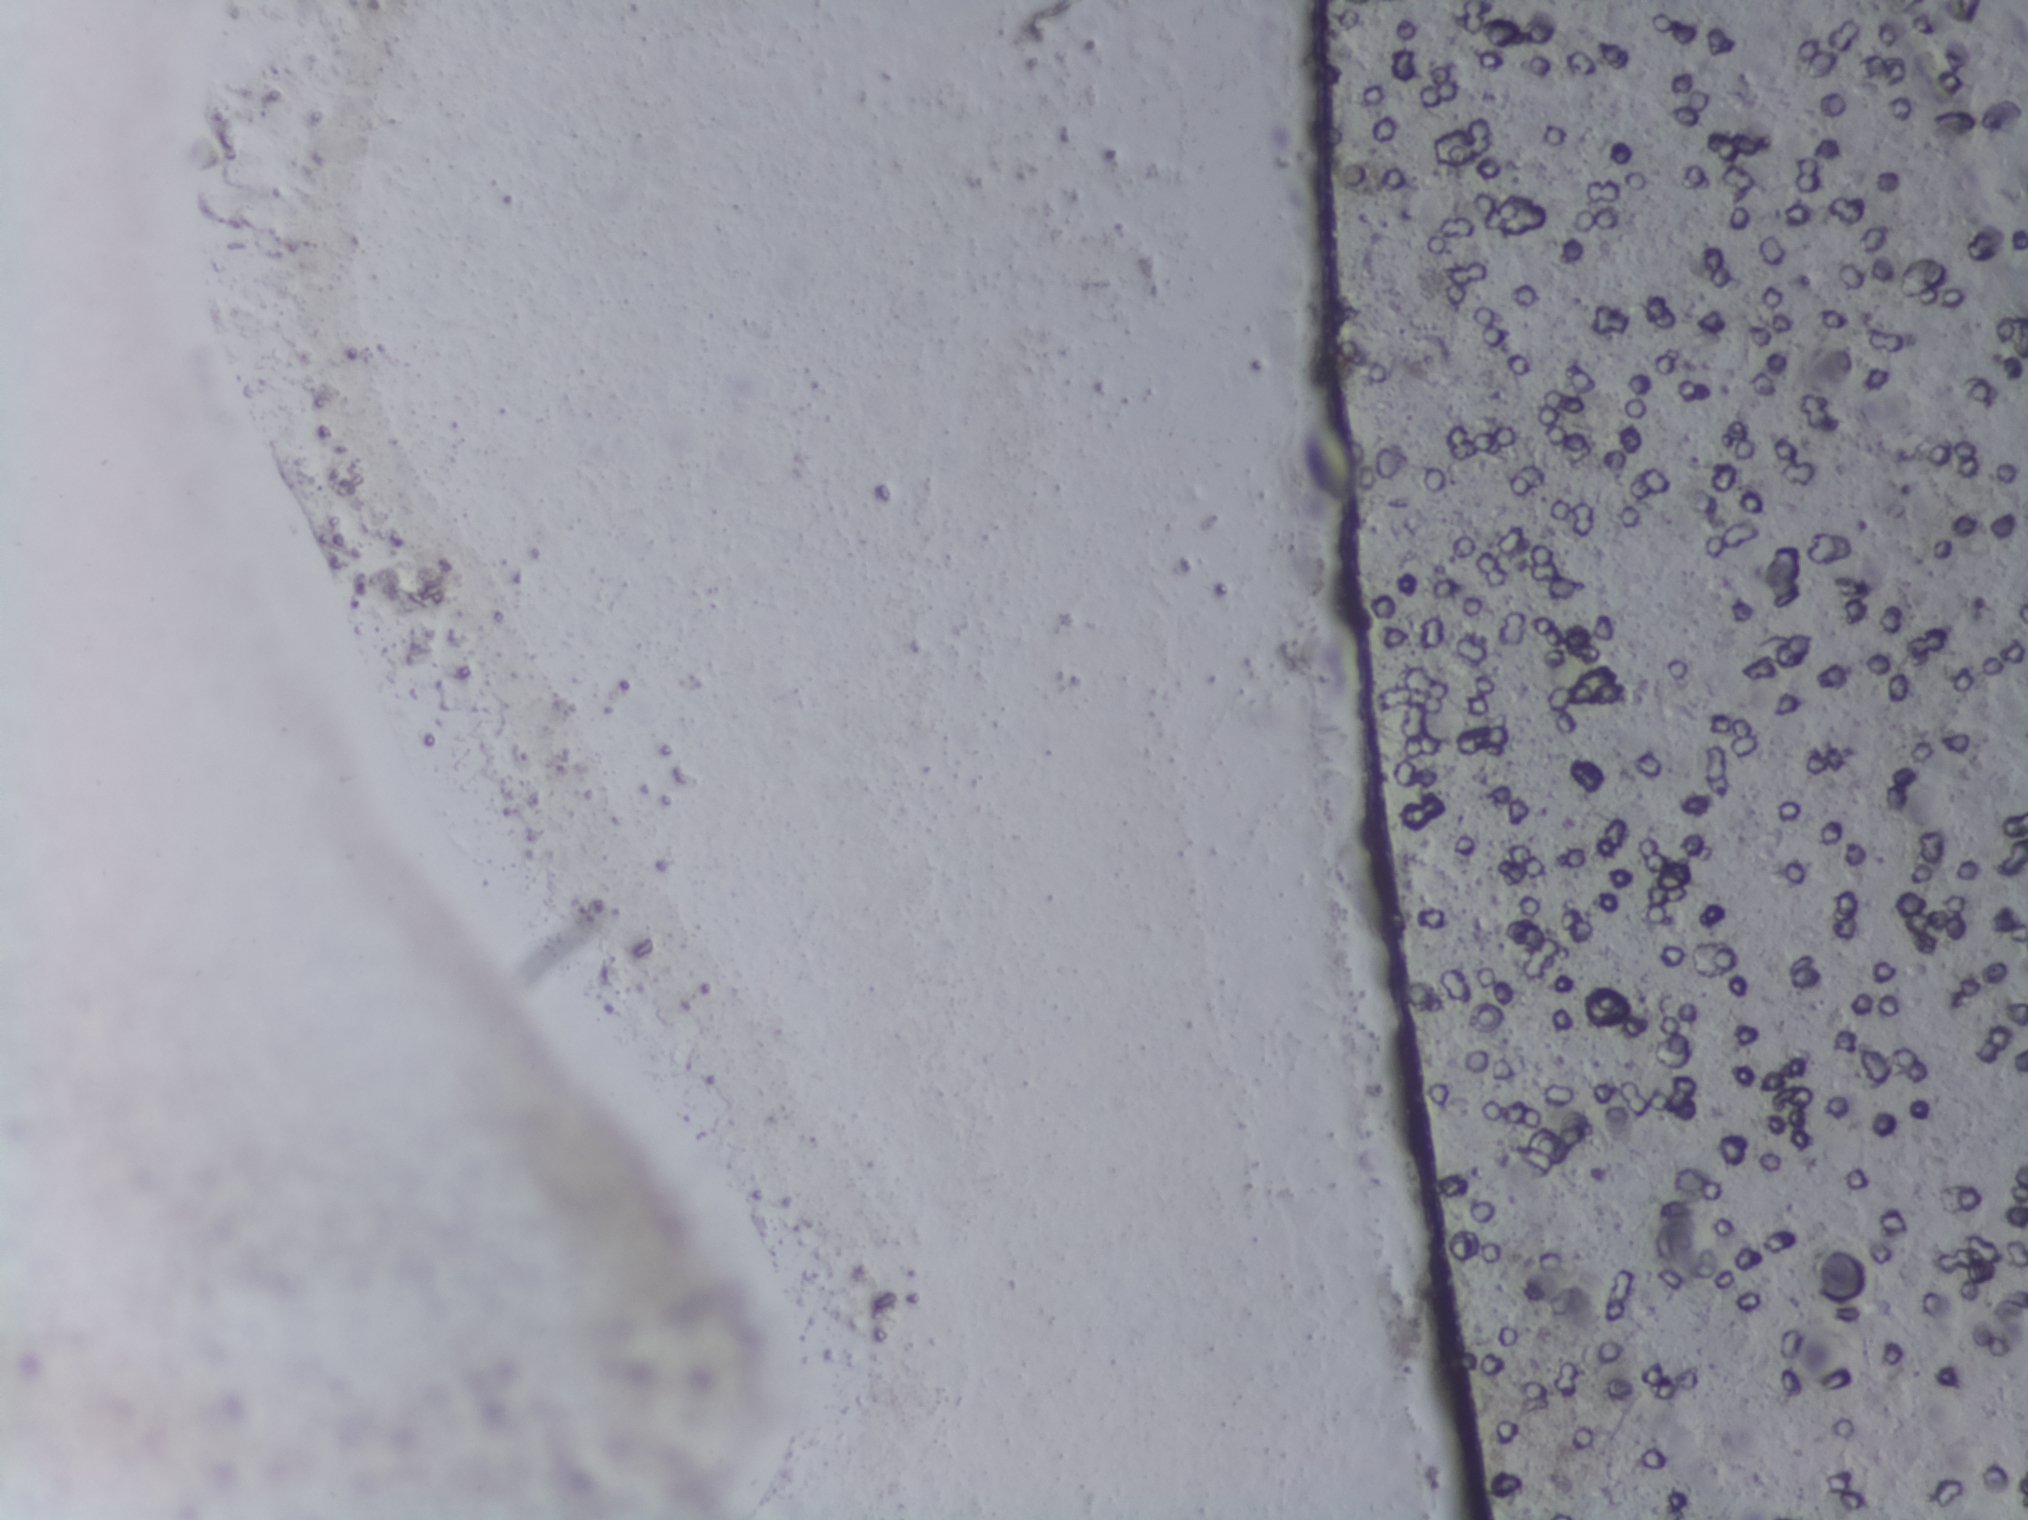
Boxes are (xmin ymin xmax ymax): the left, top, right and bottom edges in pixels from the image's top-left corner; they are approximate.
The expert annotation marks no Schistosoma egg in this field of view.
One field of view of a urine filter membrane, 4× objective, 2028 × 1520 pixels.